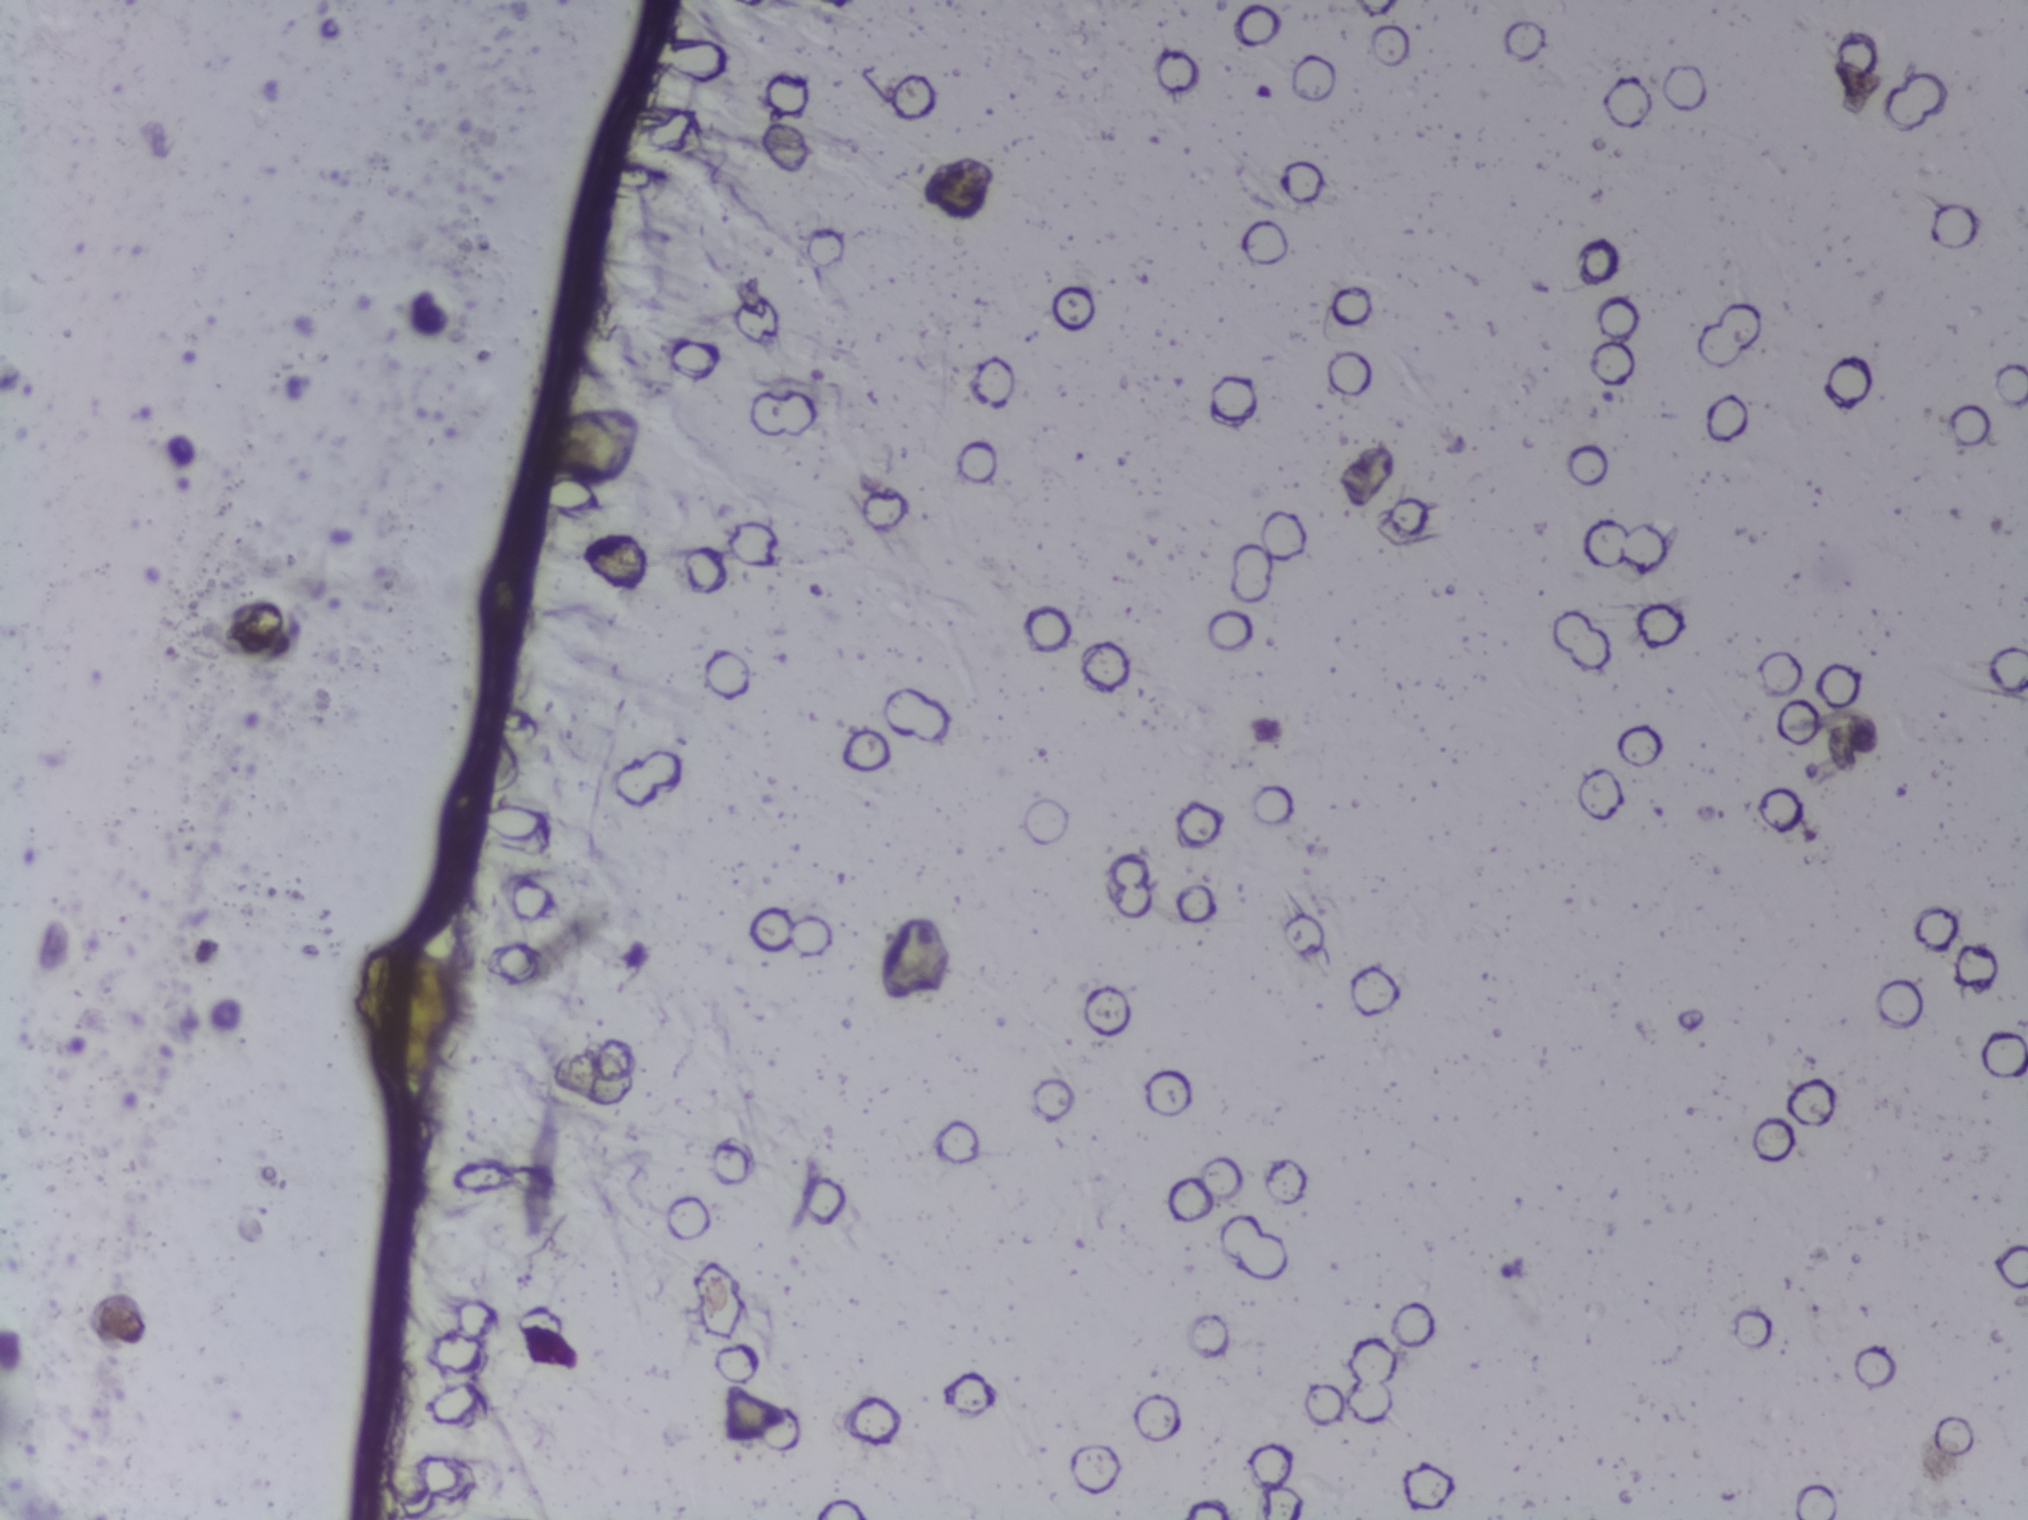
Photomicrograph of a urine filtration membrane, 4× objective. The image covers about 1.5 × 1.1 mm of the membrane.
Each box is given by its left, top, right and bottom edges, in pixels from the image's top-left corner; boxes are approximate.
The expert annotation outlines no Schistosoma egg in this image.